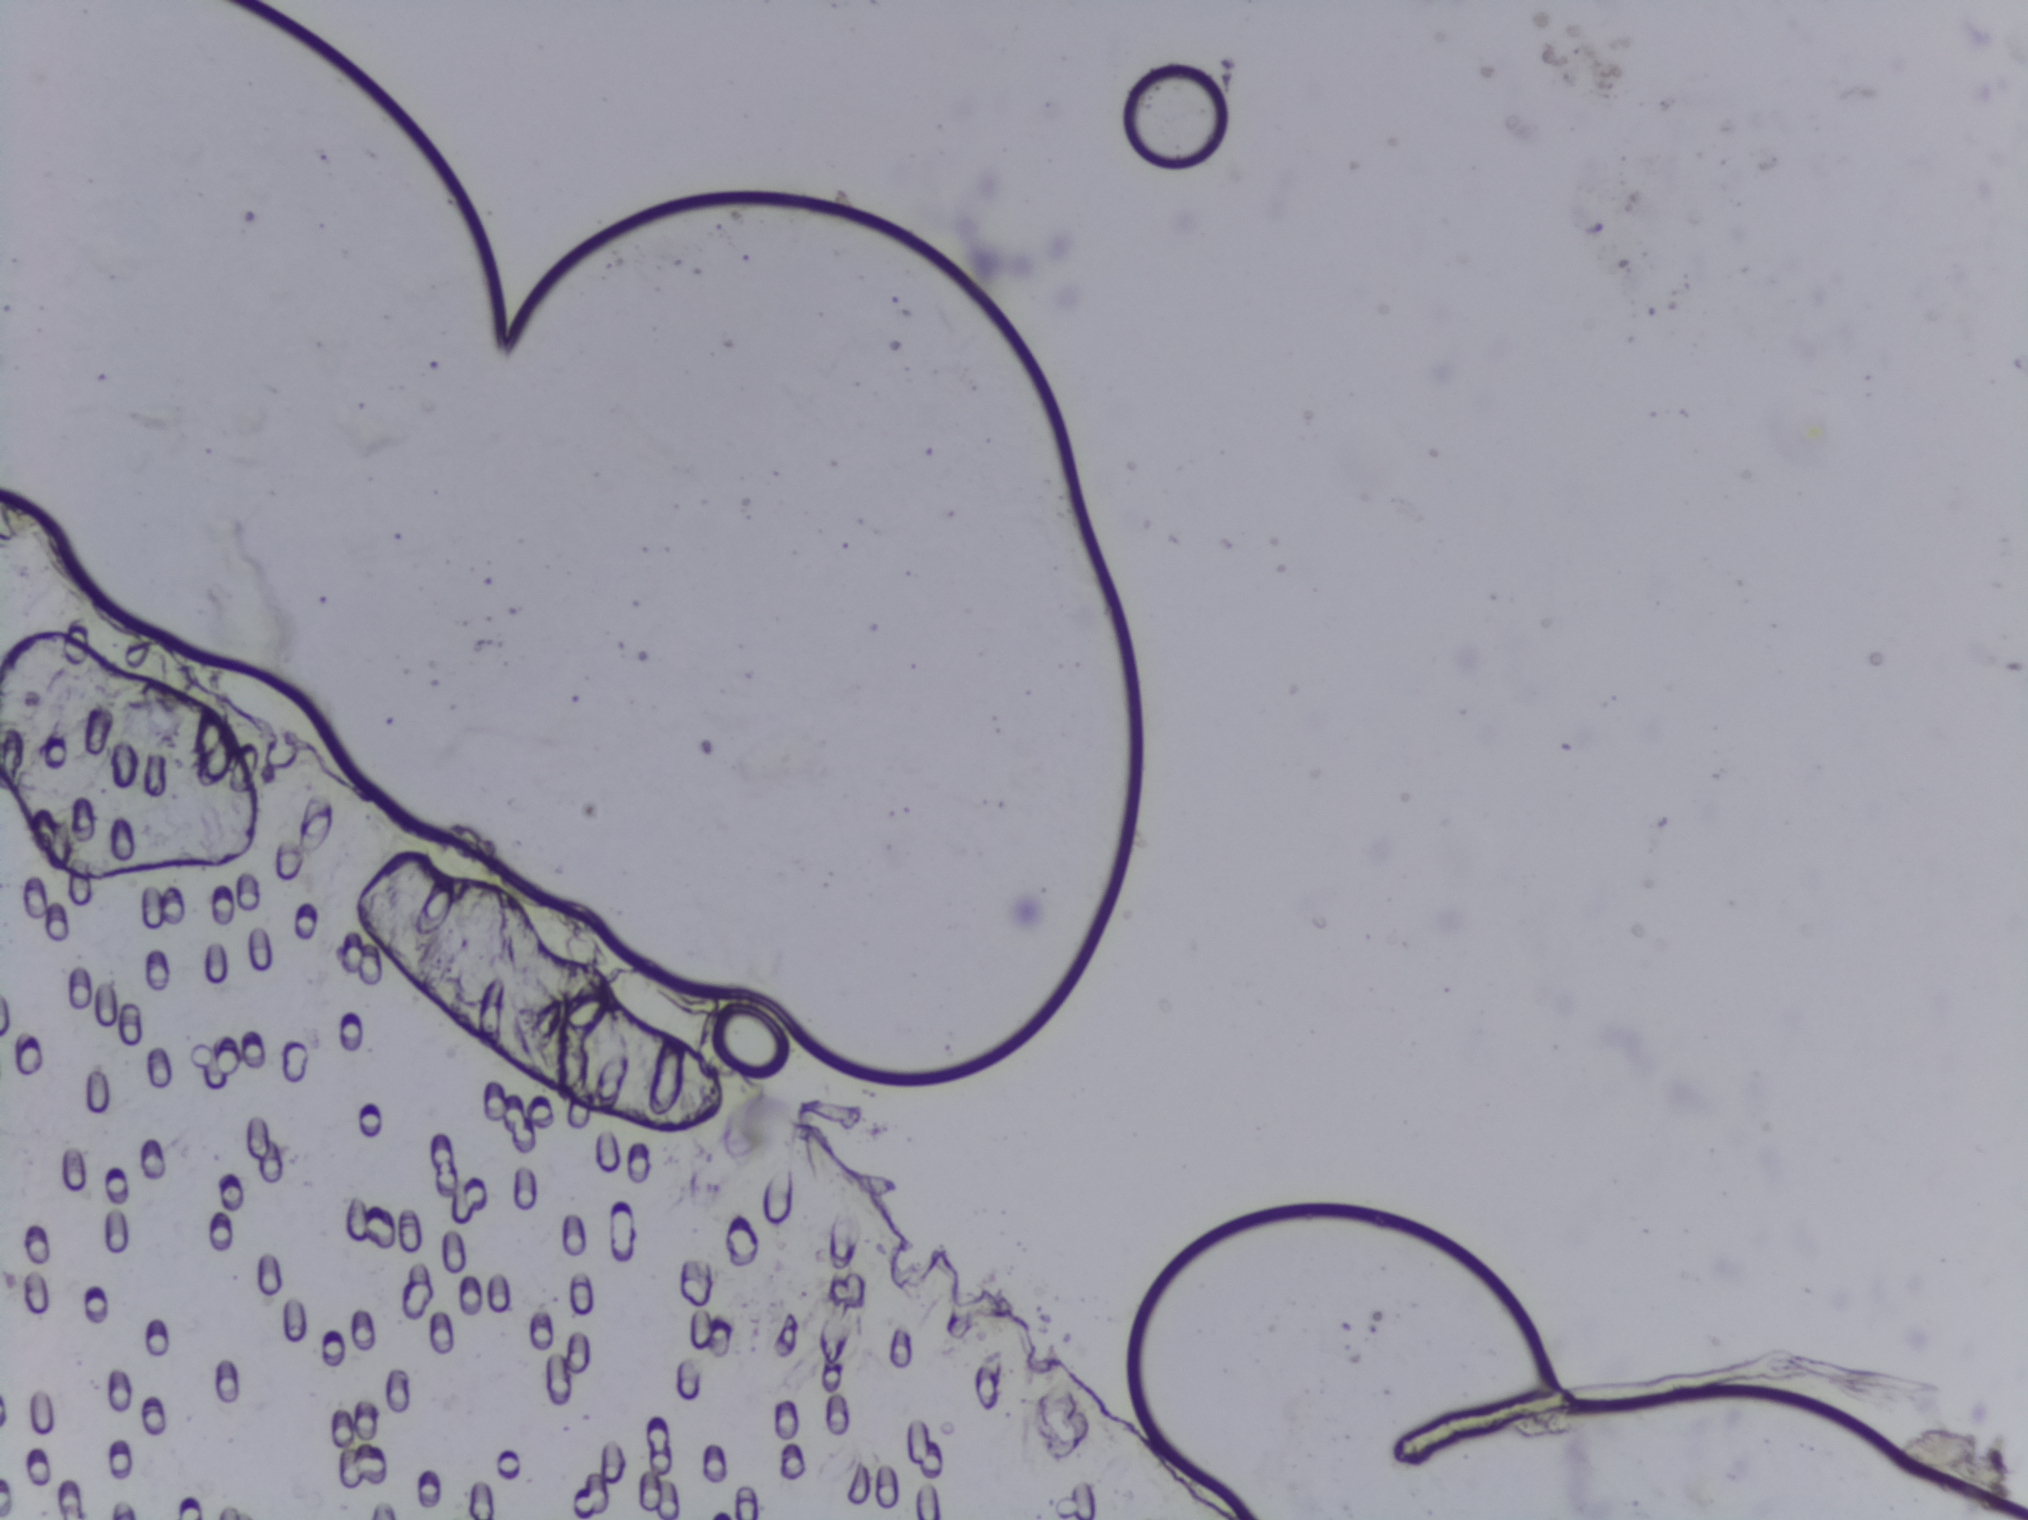
Photomicrograph of a urine filtration membrane, 4× objective.
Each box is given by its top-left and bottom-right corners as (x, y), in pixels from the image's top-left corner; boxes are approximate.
Schistosoma eggs: none outlined.